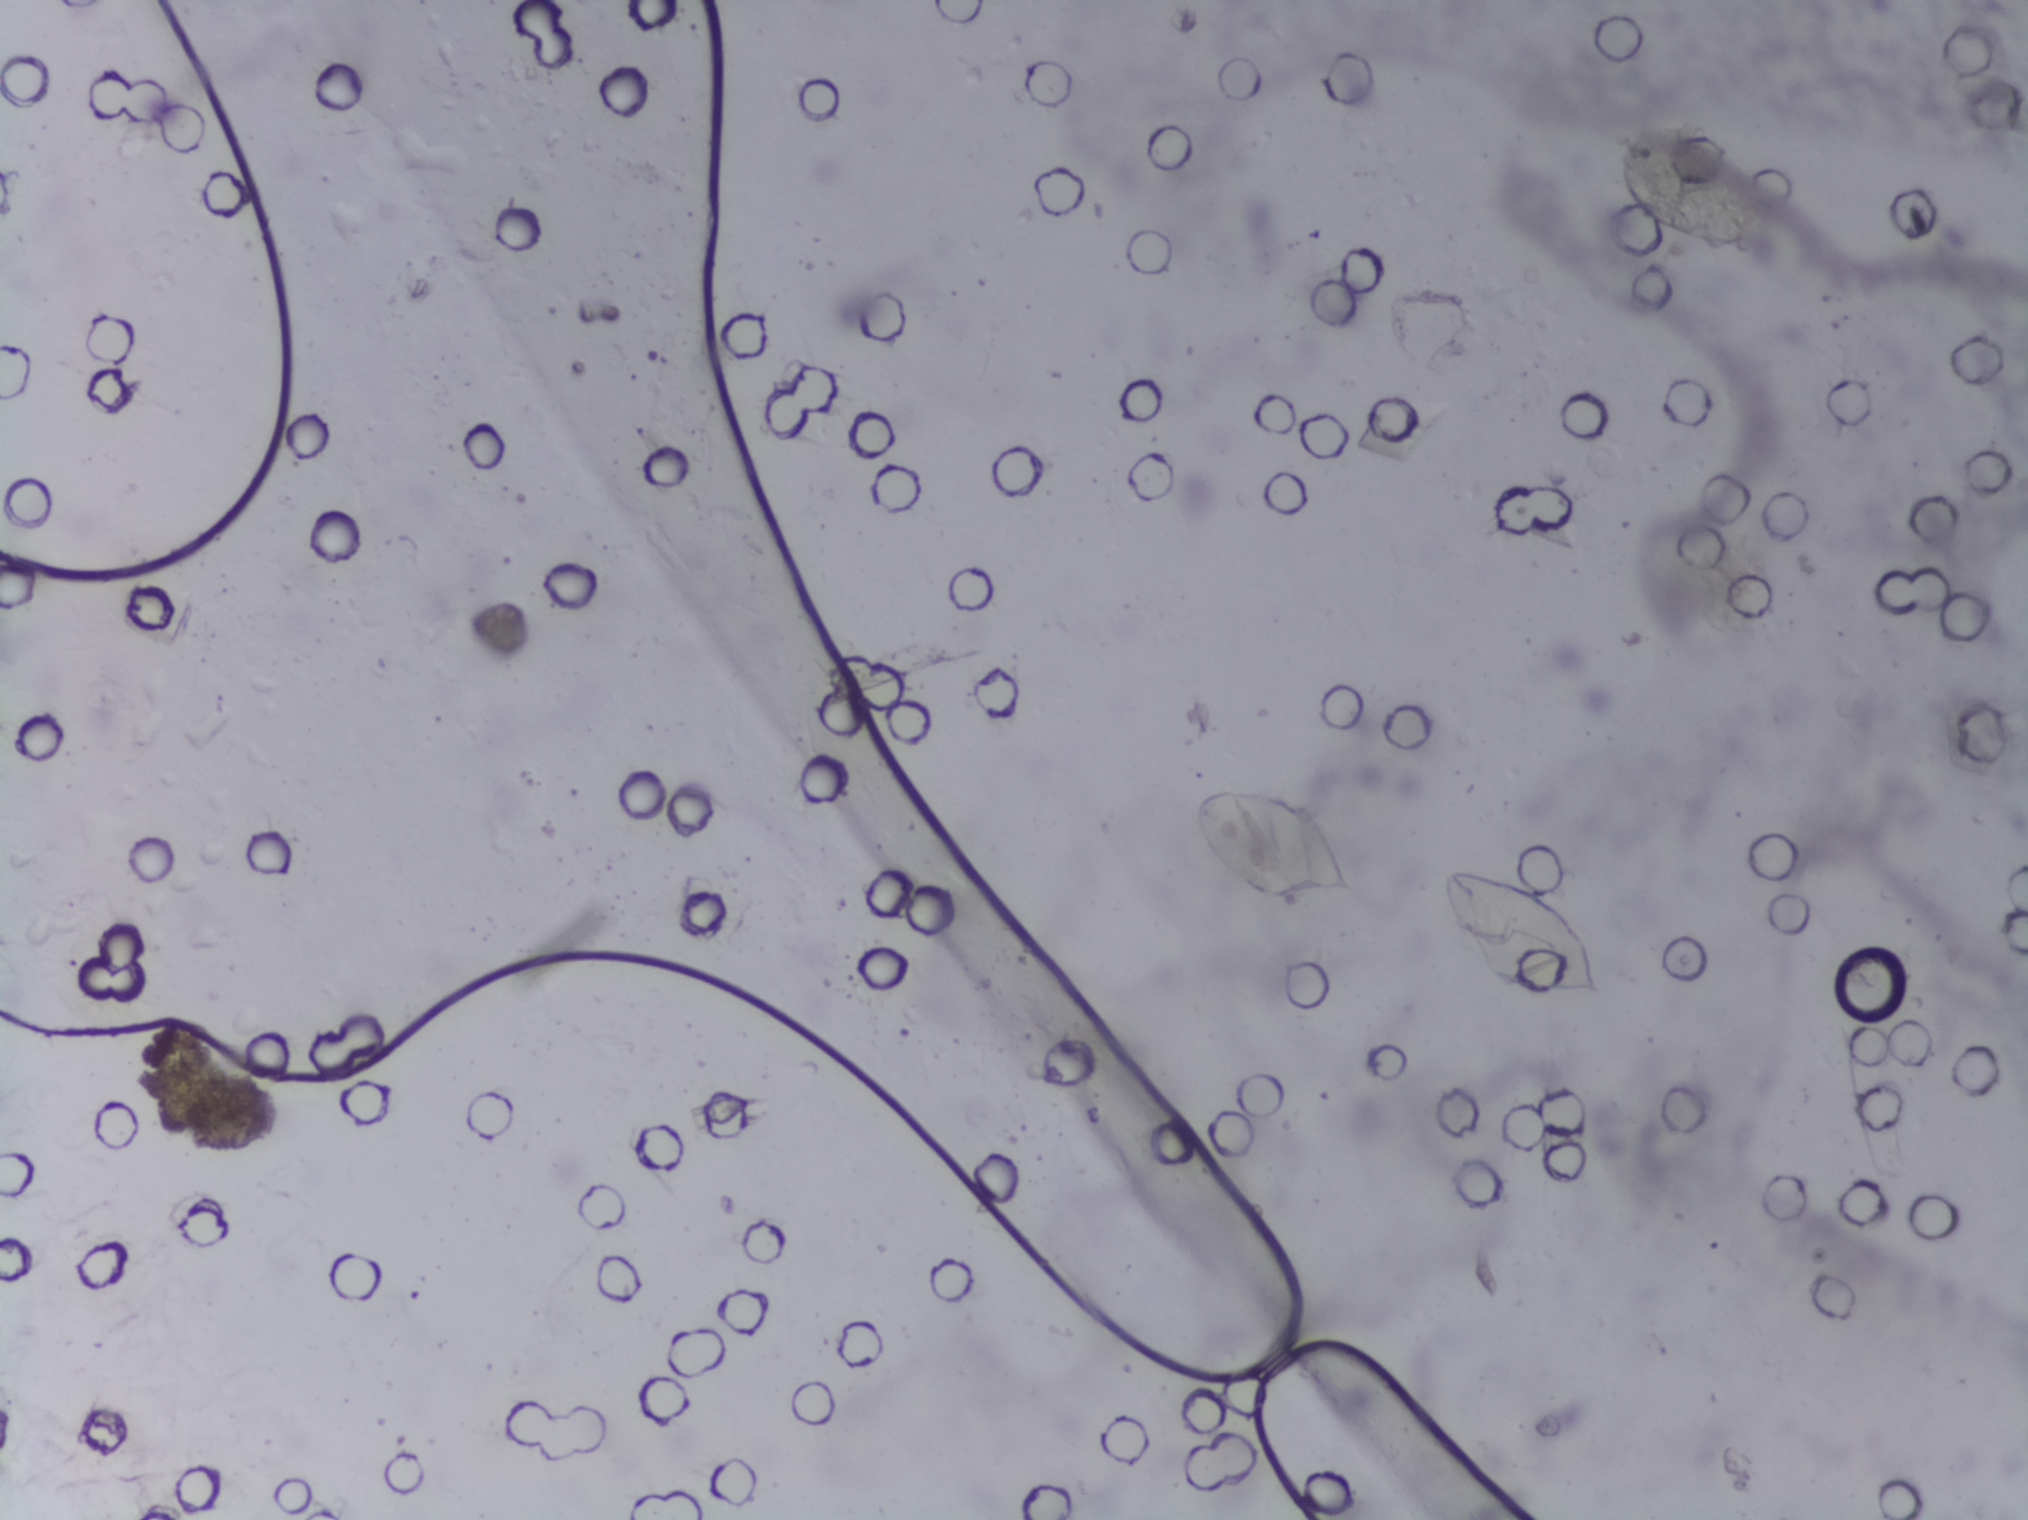
Photomicrograph of a urine filtration membrane, 4× objective.
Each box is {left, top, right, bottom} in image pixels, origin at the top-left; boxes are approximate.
Schistosoma egg areas, outlined: {1187, 783, 1361, 907}; {1433, 870, 1609, 1000}. A single outlined area may contain several eggs. A marked egg may occasionally be S. mansoni rather than S. haematobium.